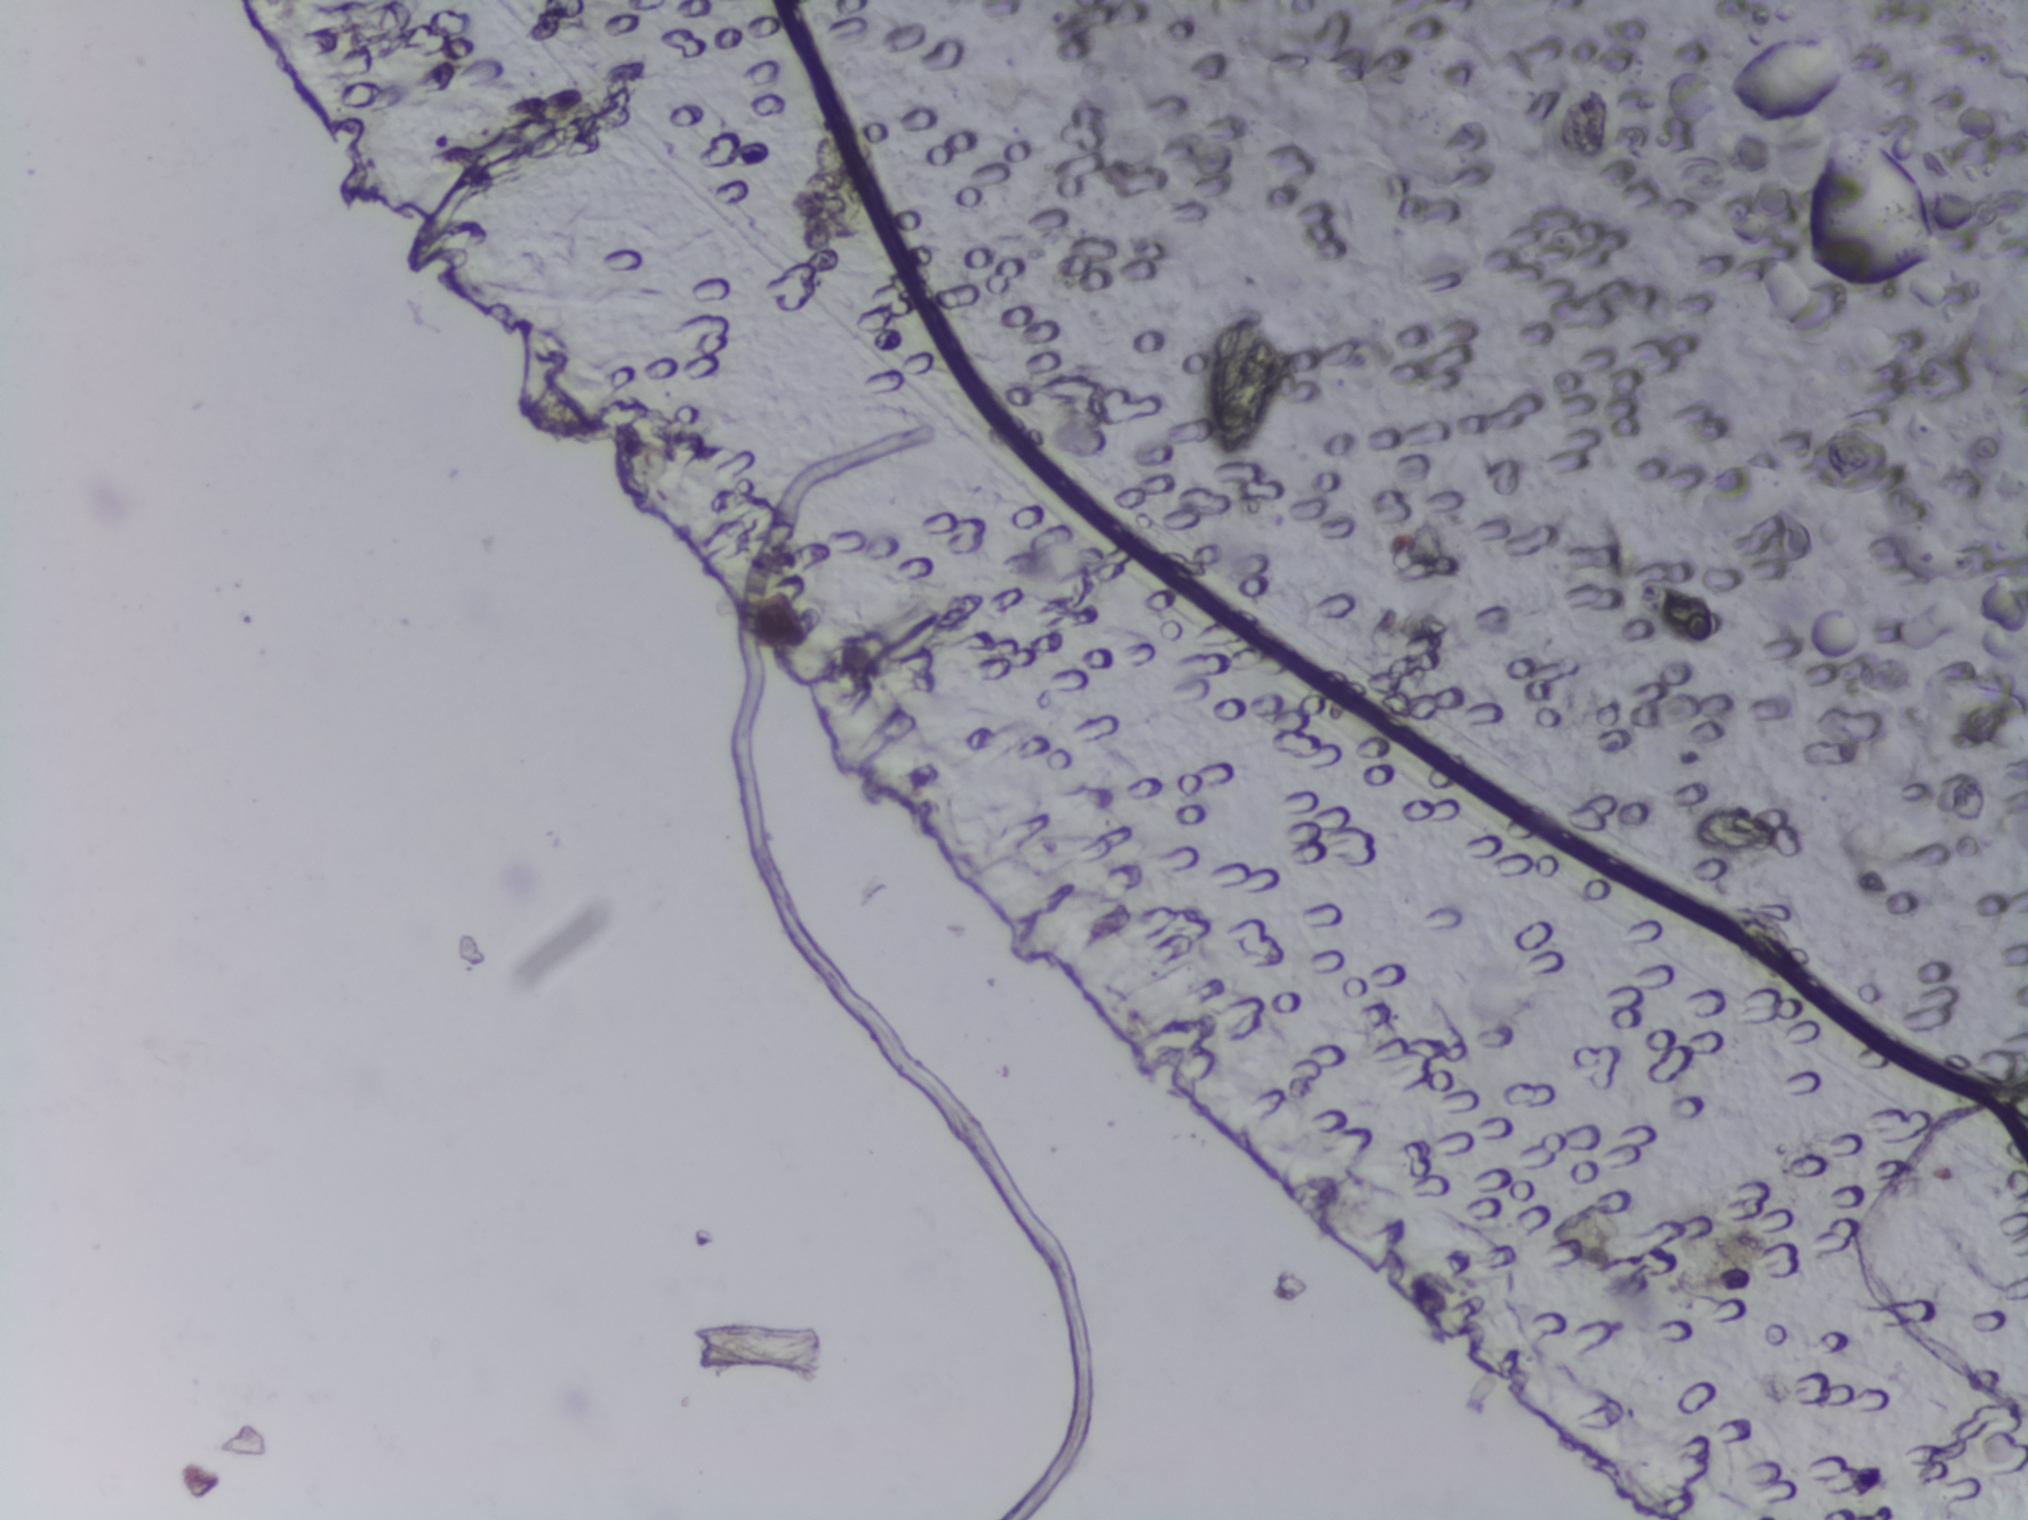
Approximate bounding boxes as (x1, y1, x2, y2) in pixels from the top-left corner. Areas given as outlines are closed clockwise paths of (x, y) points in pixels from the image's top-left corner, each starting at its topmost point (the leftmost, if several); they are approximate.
The expert annotation marks no Schistosoma egg in this field of view.
Photomicrograph of a urine filtration membrane, 4× objective.